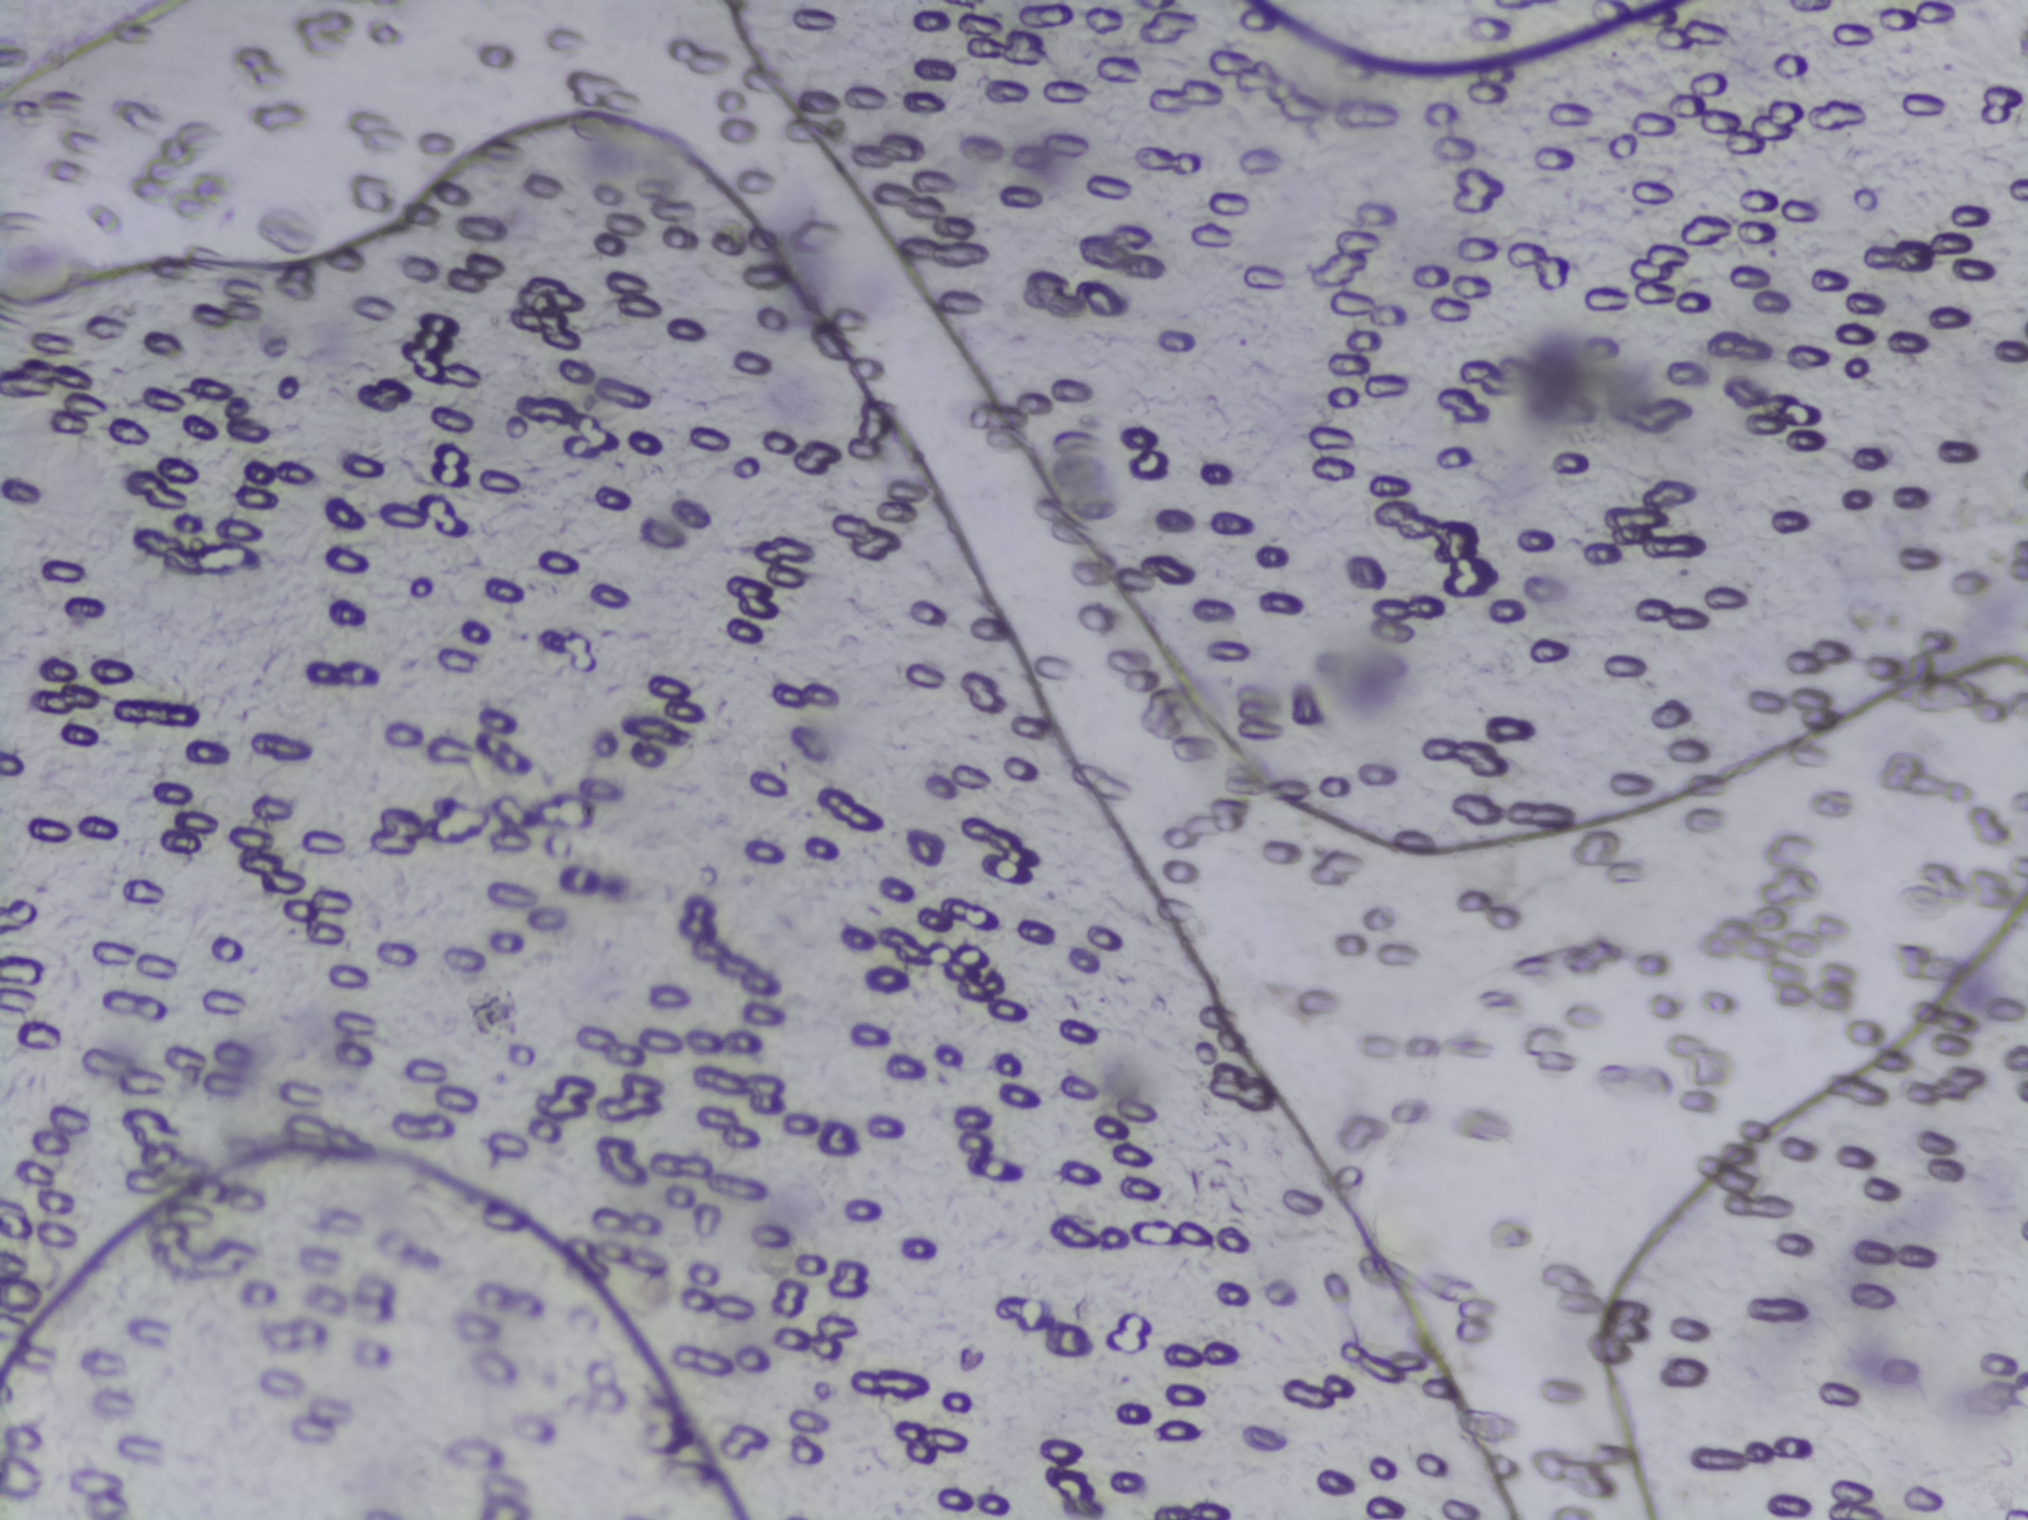
Urine filtration membrane under a 4× objective, photographed by an automated digital microscope.
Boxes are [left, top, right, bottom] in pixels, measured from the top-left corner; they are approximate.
The expert annotation outlines no Schistosoma egg in this image.